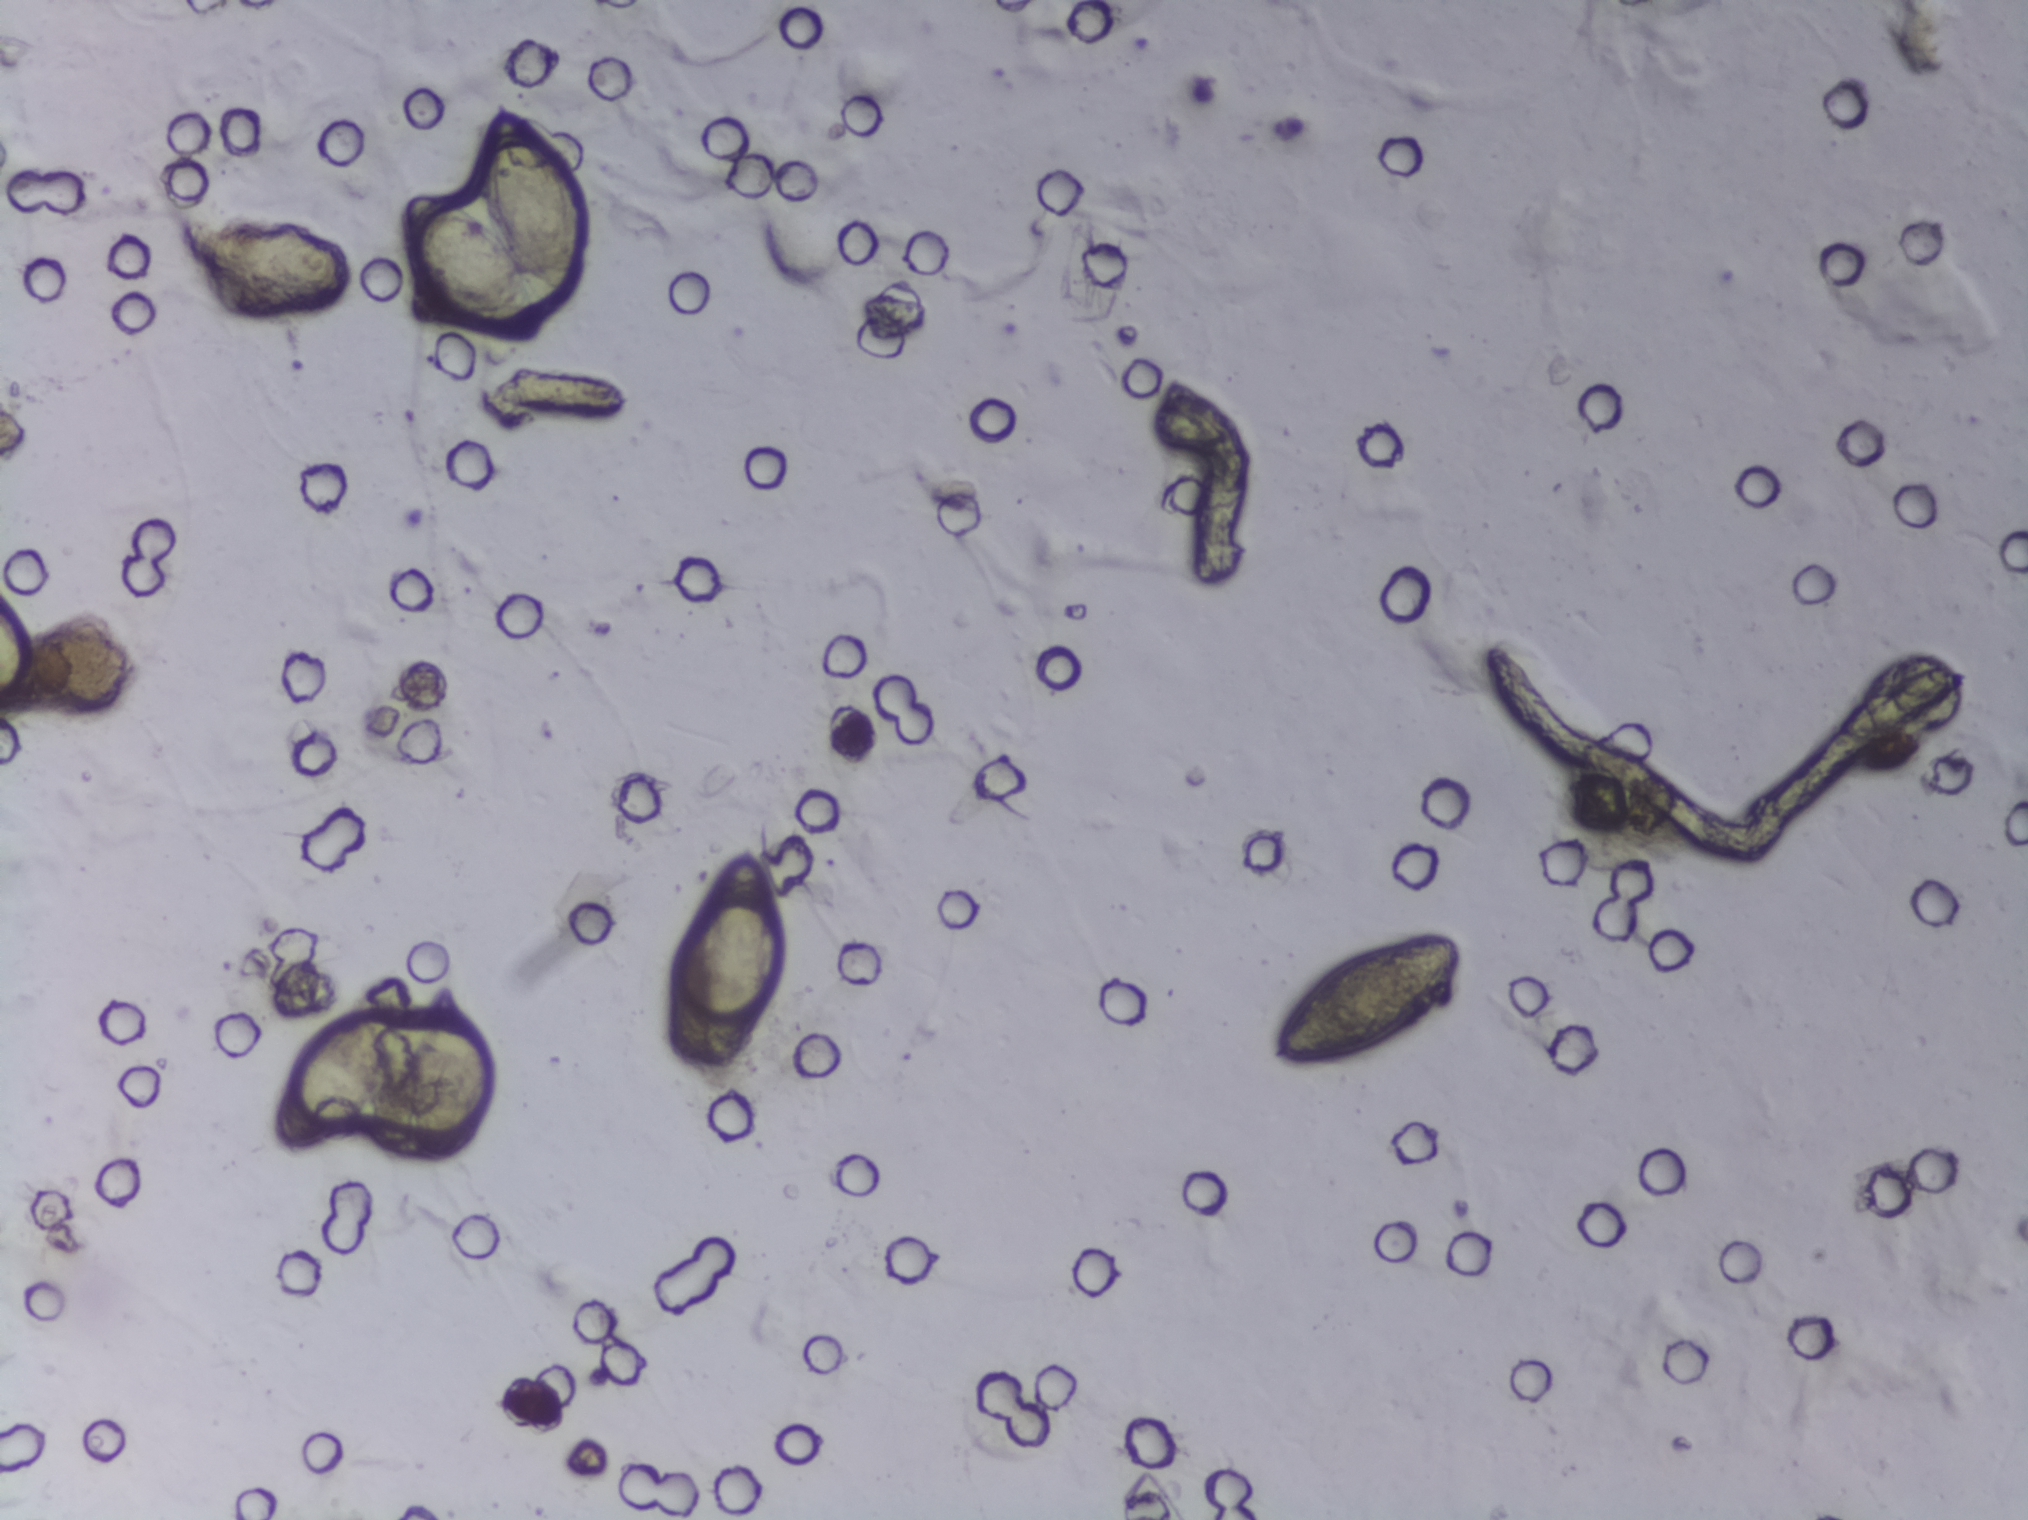
Photomicrograph of a urine filtration membrane, 4× objective.
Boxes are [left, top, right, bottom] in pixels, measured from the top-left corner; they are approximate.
Schistosoma eggs are outlined in six areas of this image, listed from left to right: [0, 582, 30, 707] (reaching the left edge of the frame); [174, 214, 353, 311]; [271, 969, 489, 1166]; [390, 96, 592, 345]; [658, 840, 787, 1071]; [1270, 929, 1465, 1071]. About 3.8% of the image's pixels are marked (the marked pixels themselves, not the boxes around them). A single outlined area may contain several eggs.